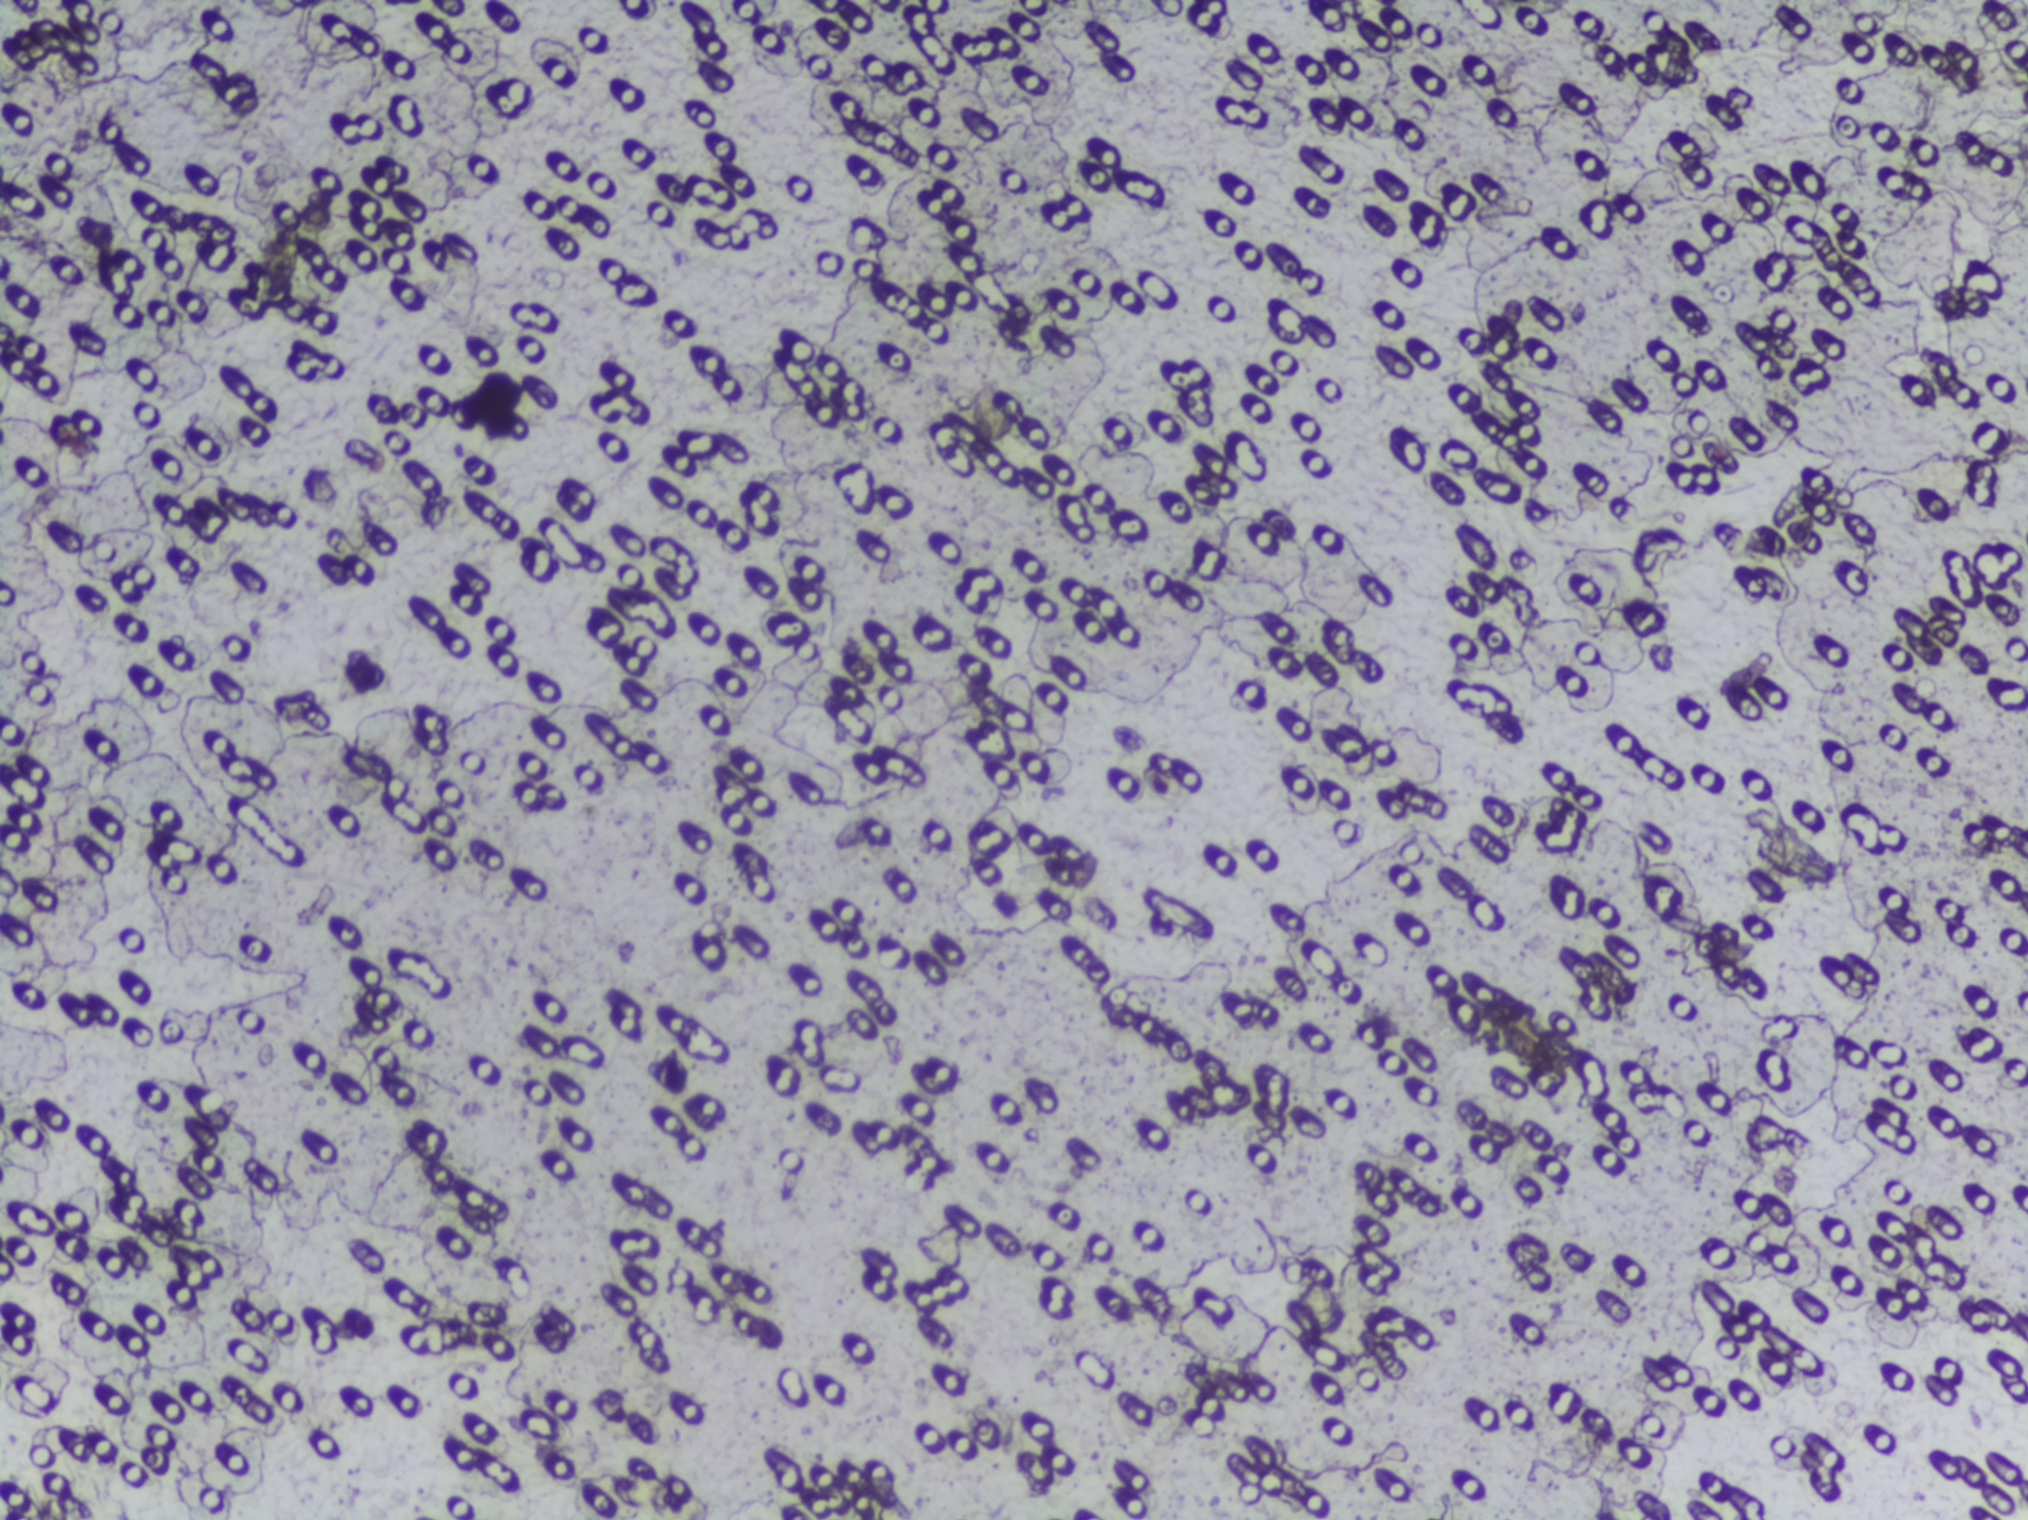
Urine filter membrane photographed through a 4× microscope objective.
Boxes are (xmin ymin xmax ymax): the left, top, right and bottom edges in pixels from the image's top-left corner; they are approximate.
The expert annotation outlines no Schistosoma egg in this image.